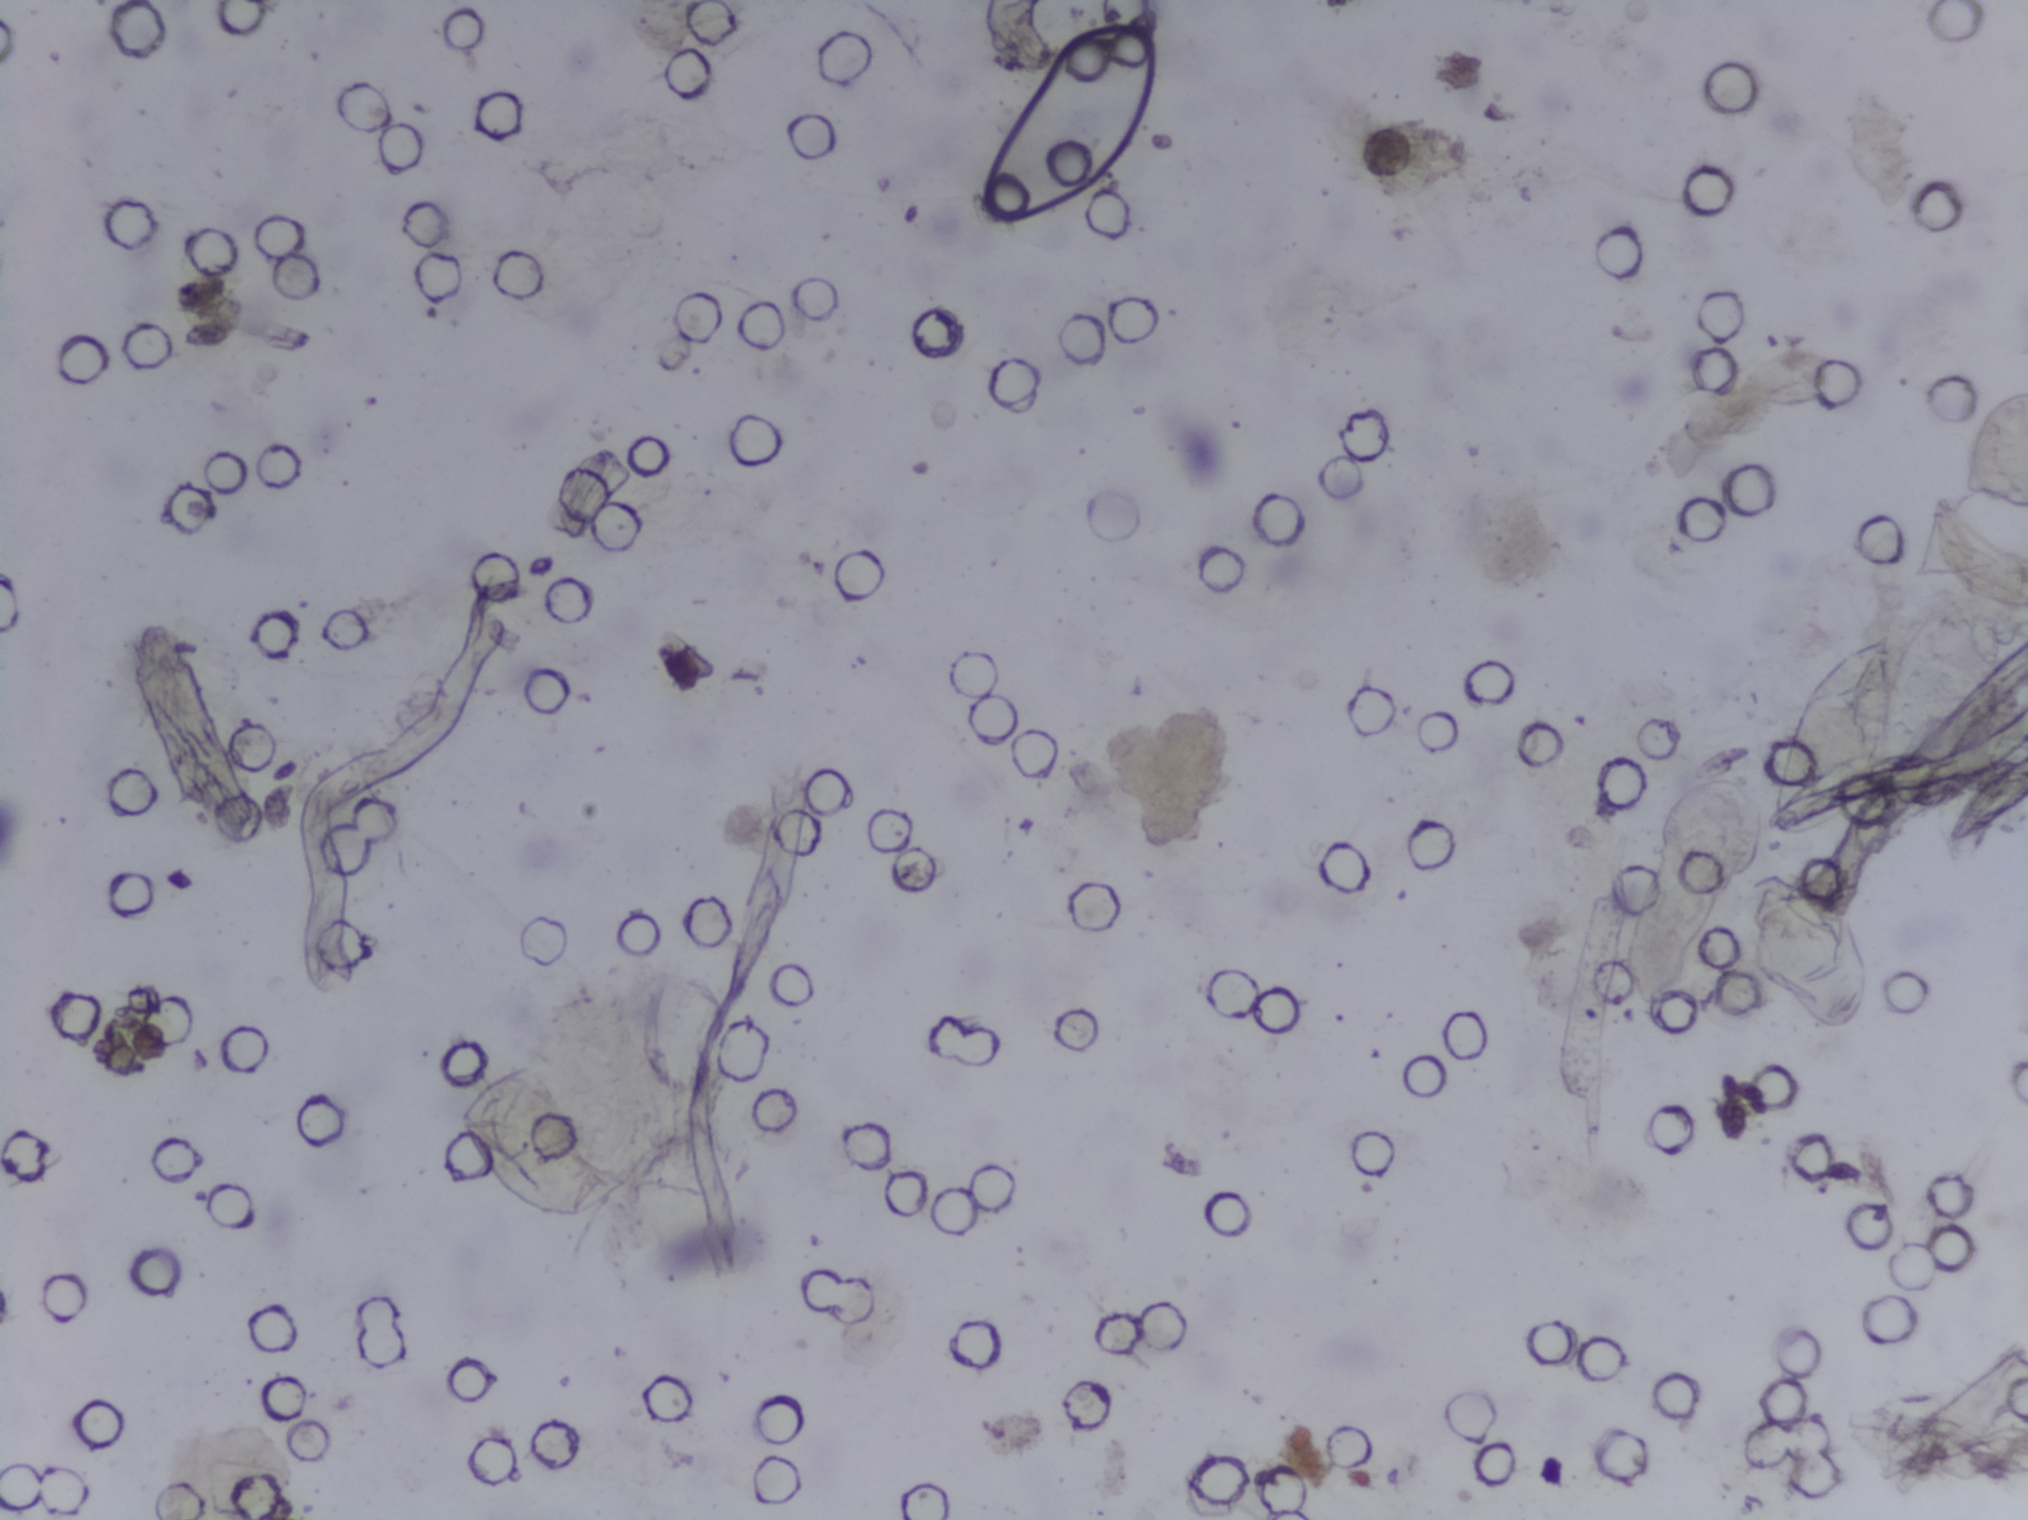
One field of view of a urine filter membrane, 4× objective, 2028 × 1520 pixels. Field of view: about 1.5 mm wide and 1.1 mm high.
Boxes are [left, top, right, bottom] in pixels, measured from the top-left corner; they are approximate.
Two areas of this image are outlined as Schistosoma eggs, from left to right: [1758, 864, 1870, 1034] and [1780, 631, 1908, 836]. The marked pixels themselves, not the boxes around them, cover about 1.1% of the image. An outlined area can hold more than one egg.